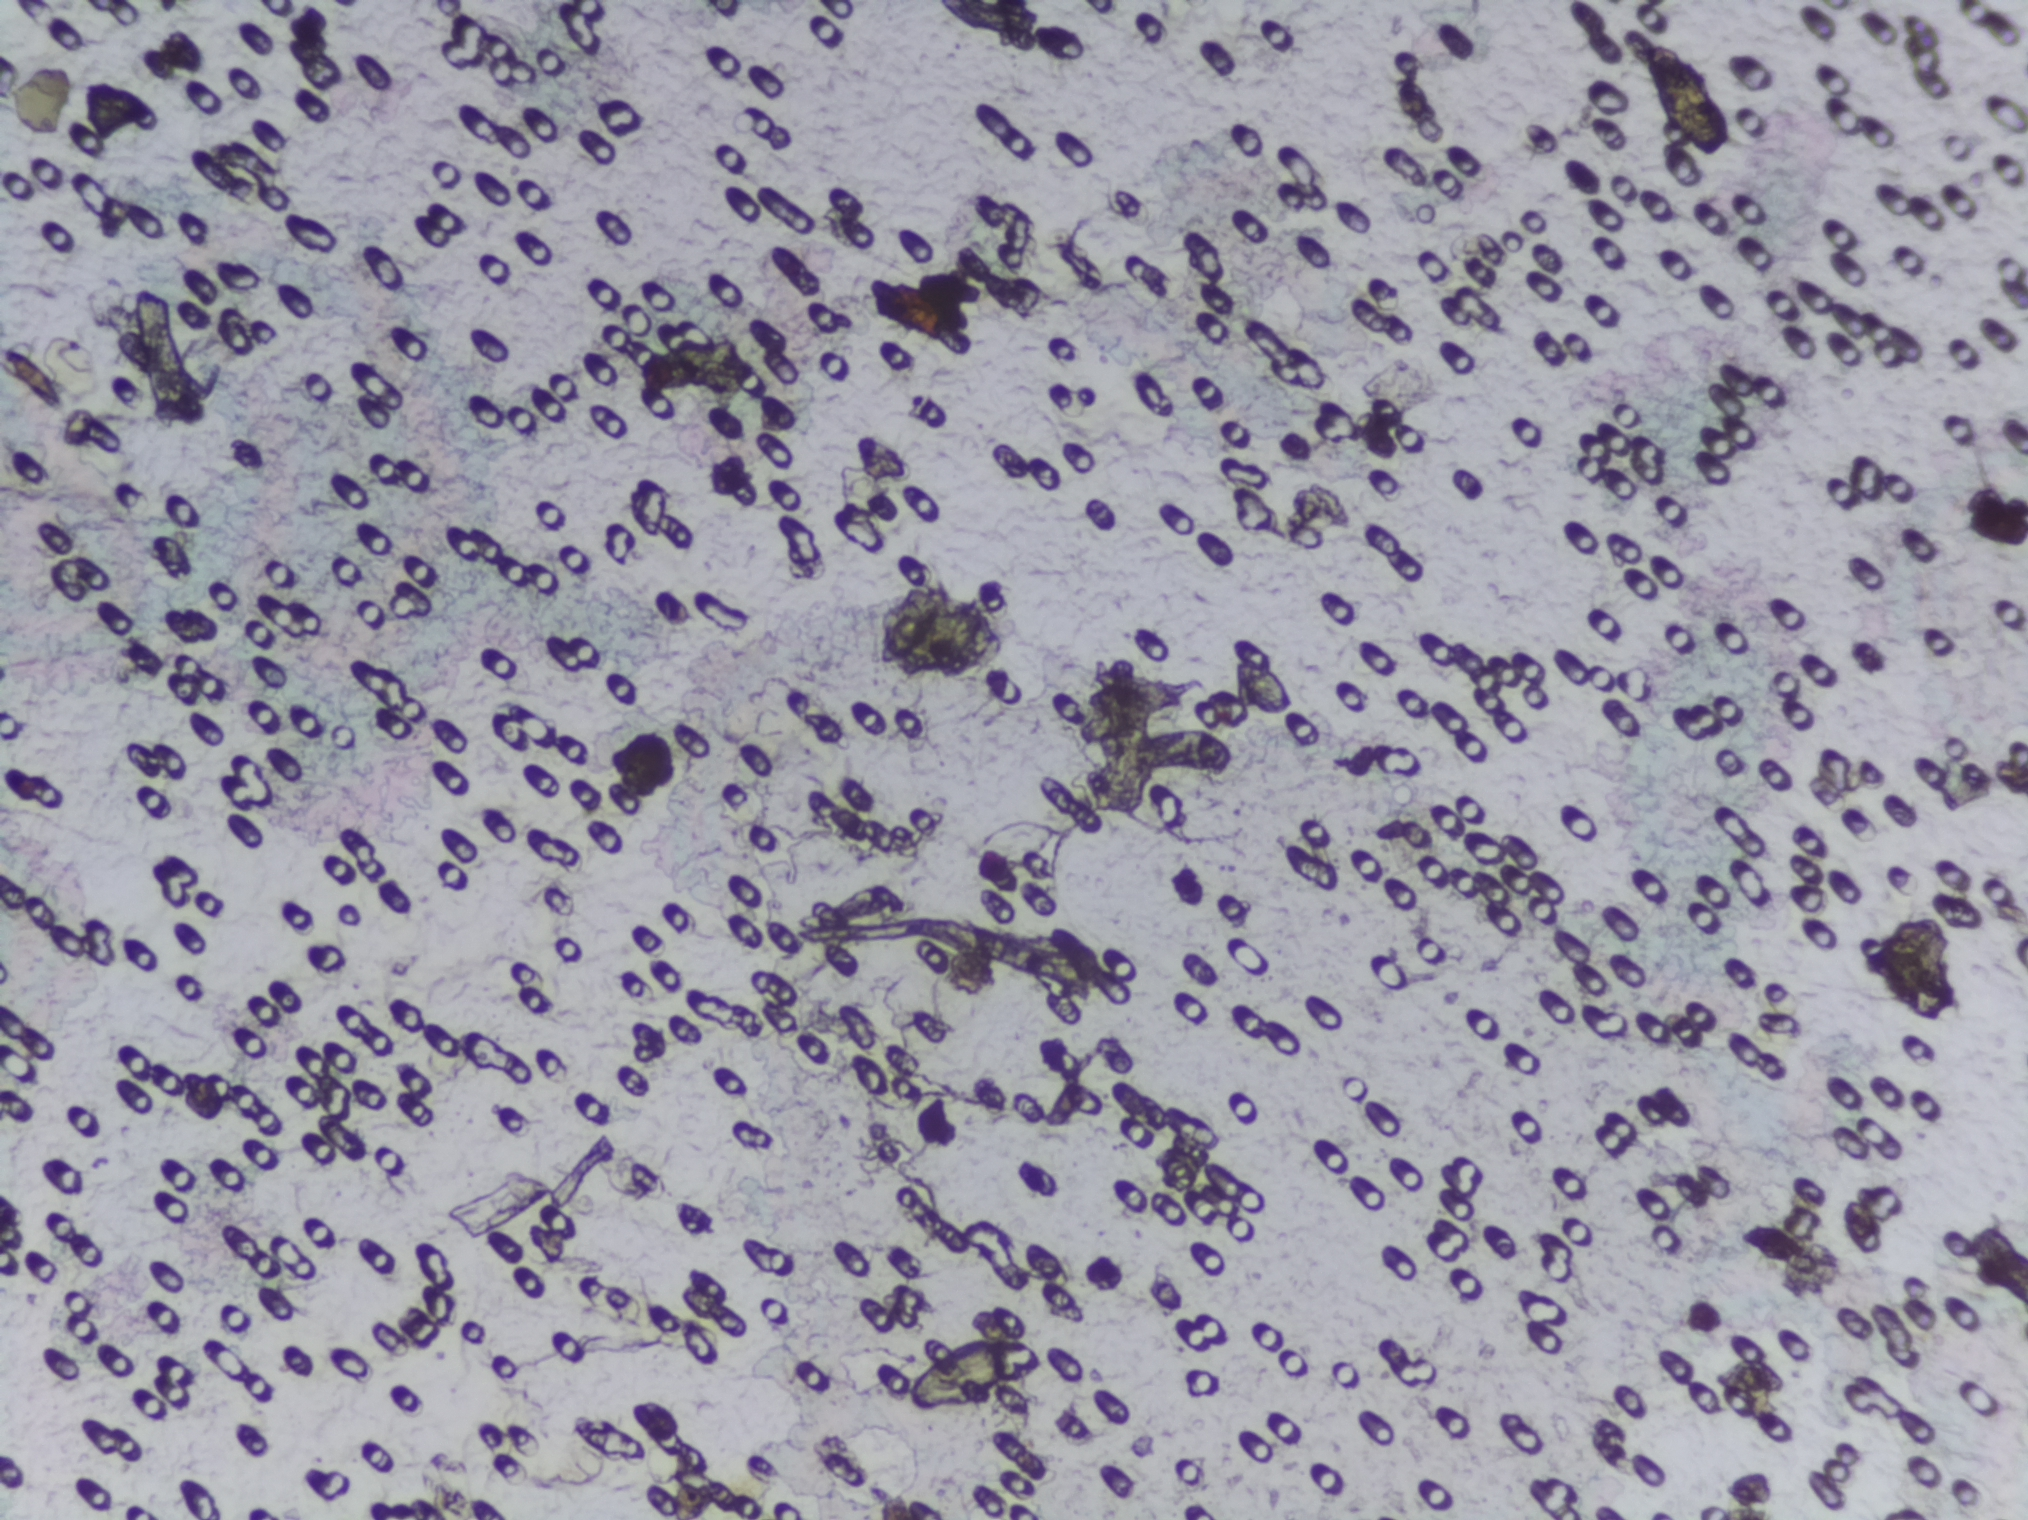
Urine filter membrane photographed through a 4× microscope objective.
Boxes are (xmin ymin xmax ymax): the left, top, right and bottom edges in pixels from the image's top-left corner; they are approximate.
The expert annotation outlines no Schistosoma egg in this image.